Microscope photograph (4× objective) of a membrane that a urine sample was filtered through.
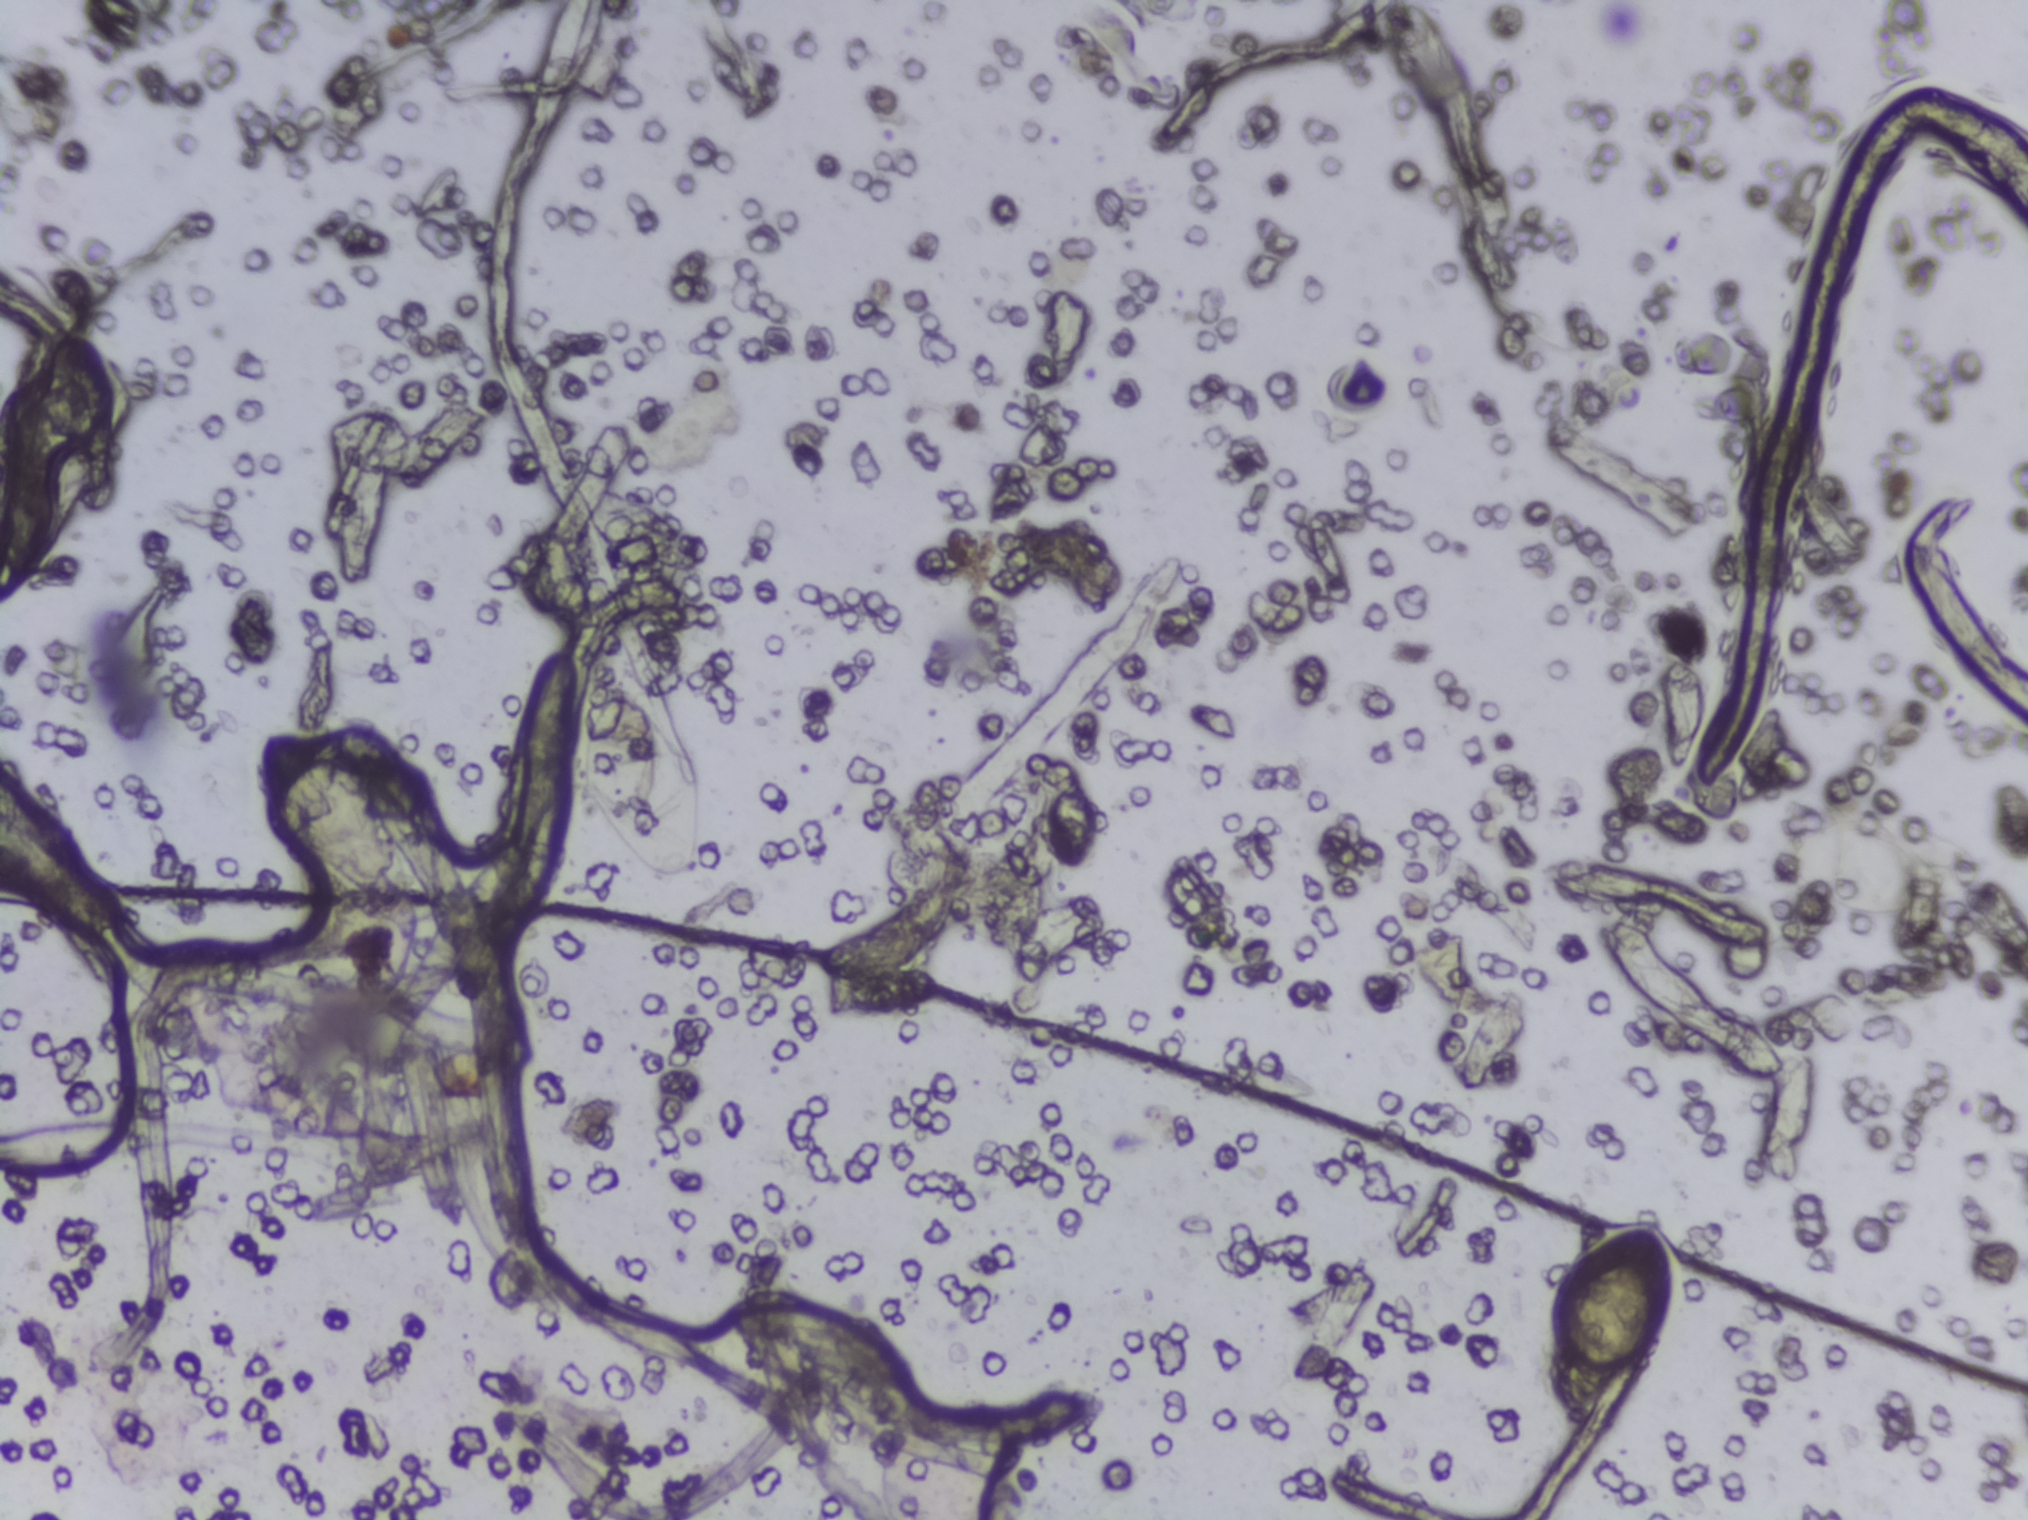
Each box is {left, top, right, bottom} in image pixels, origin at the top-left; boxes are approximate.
Schistosoma eggs are outlined in four areas of this image, listed from left to right: {260, 732, 418, 904}; {569, 656, 703, 884}; {1557, 1224, 1663, 1395}; {1764, 810, 1986, 919}. Eggs that touch can end up inside the same outlined area.